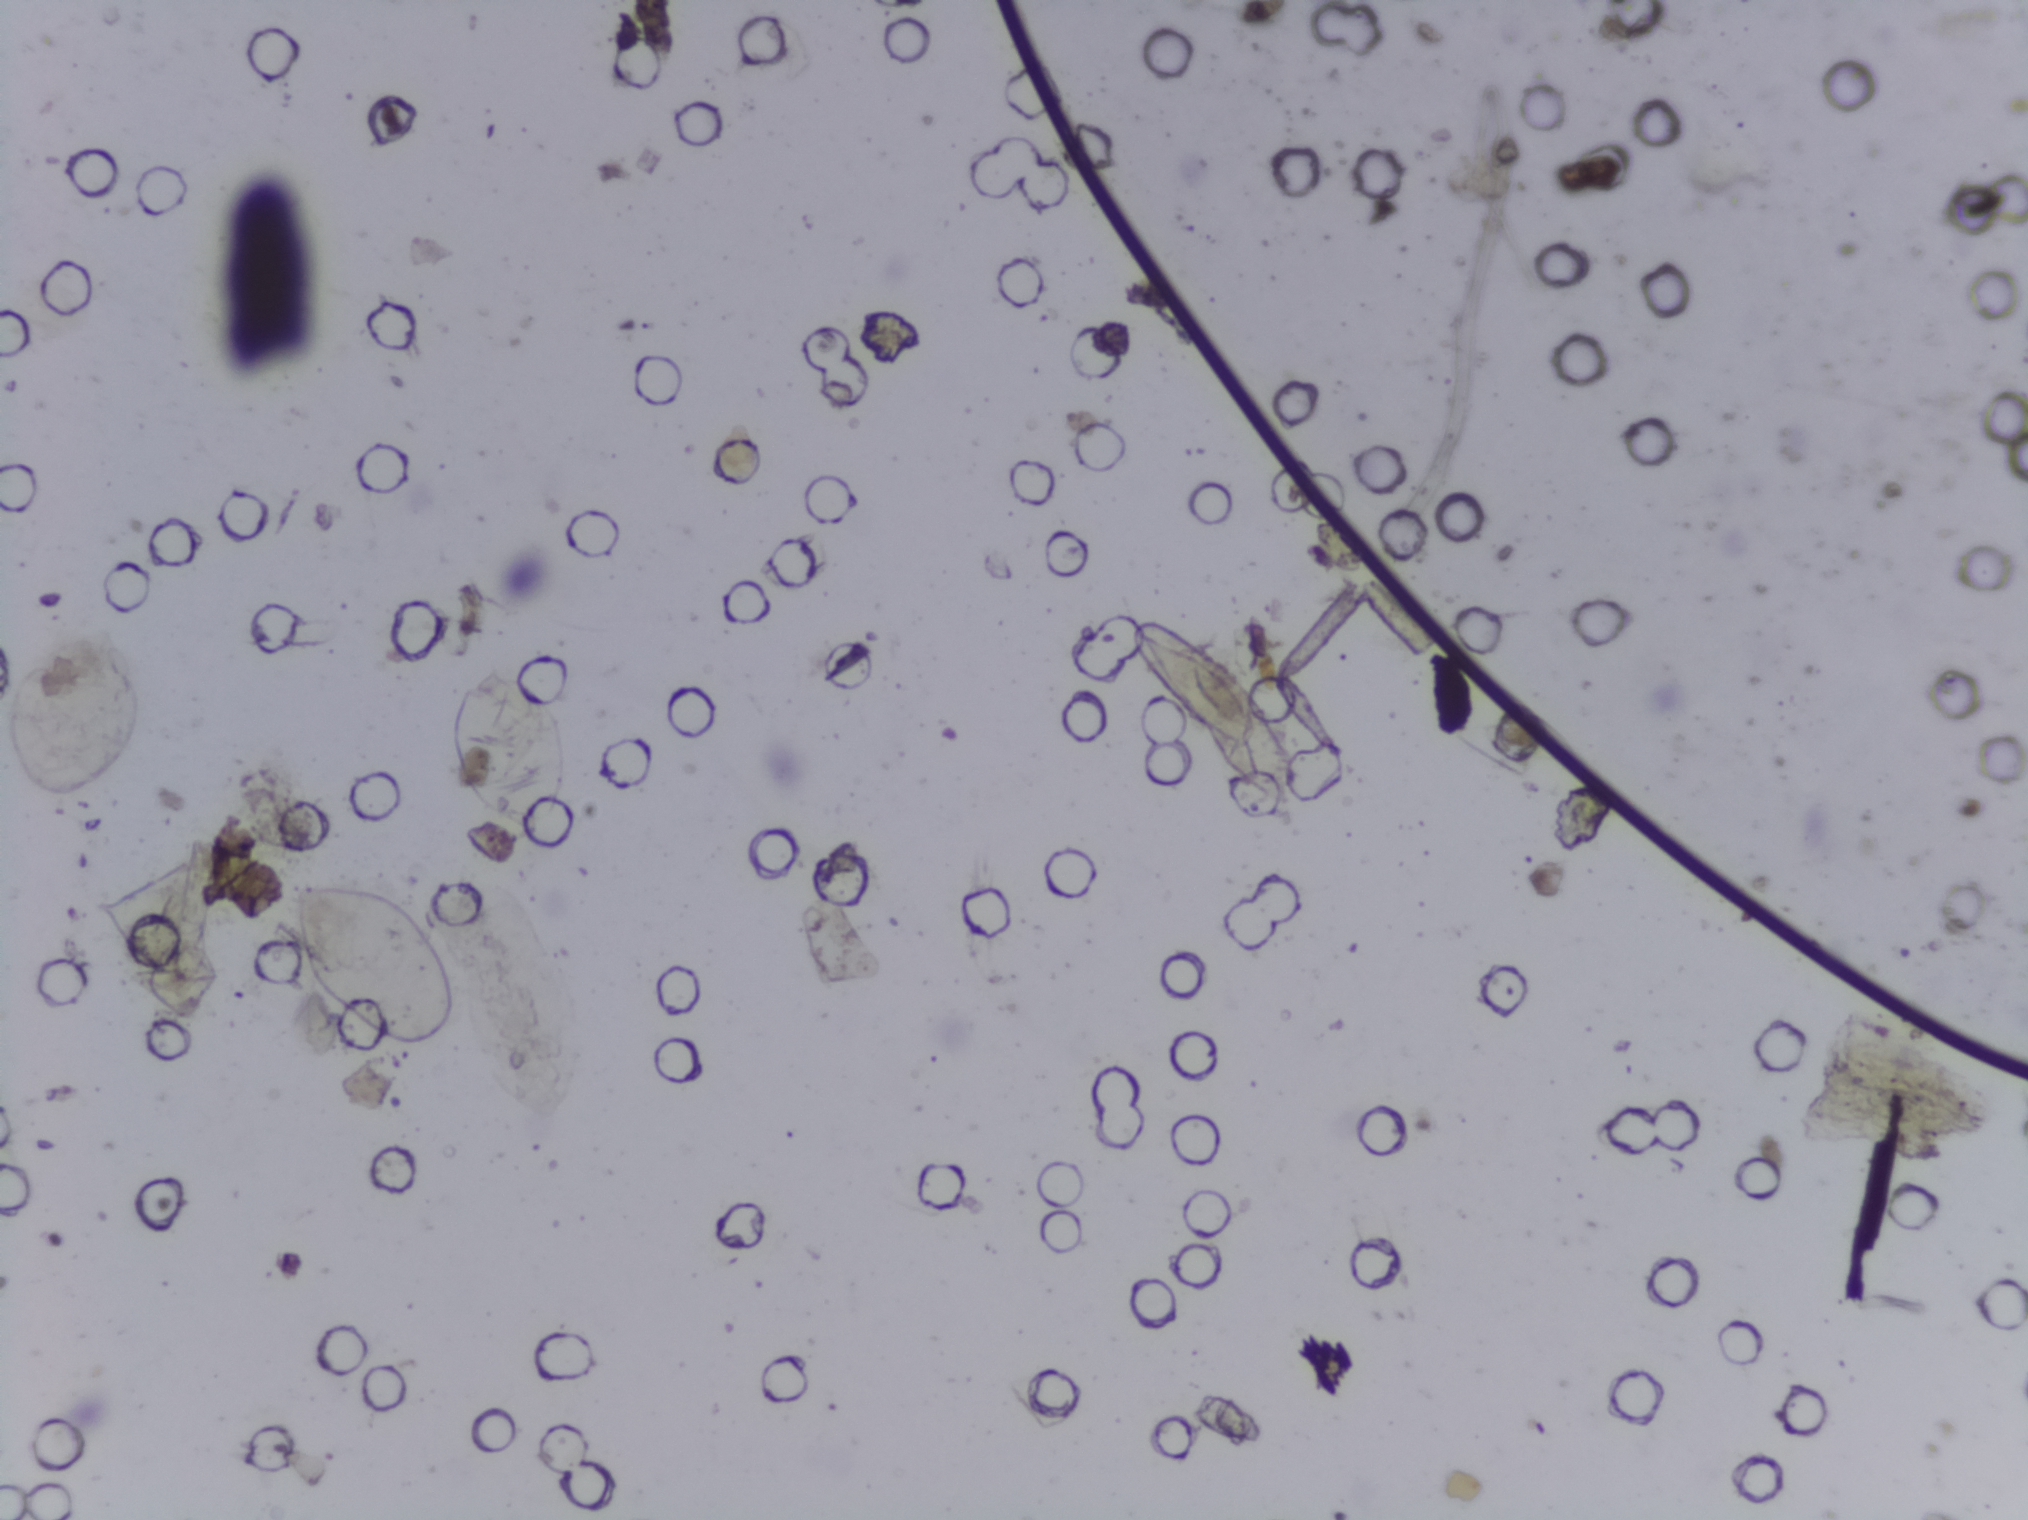
Photomicrograph of a urine filtration membrane, 4× objective. Field of view: about 1.5 mm wide and 1.1 mm high.
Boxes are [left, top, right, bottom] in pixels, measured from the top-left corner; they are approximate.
Outlined Schistosoma egg areas, left to right:
1. [282, 875, 456, 1059]
2. [447, 658, 572, 839]
Marked pixels, not the boxes around them: about 1.3% of the image. An outlined area can hold more than one egg.